Photomicrograph of a urine filtration membrane, 4× objective. The field of view is about 1.5 mm × 1.1 mm.
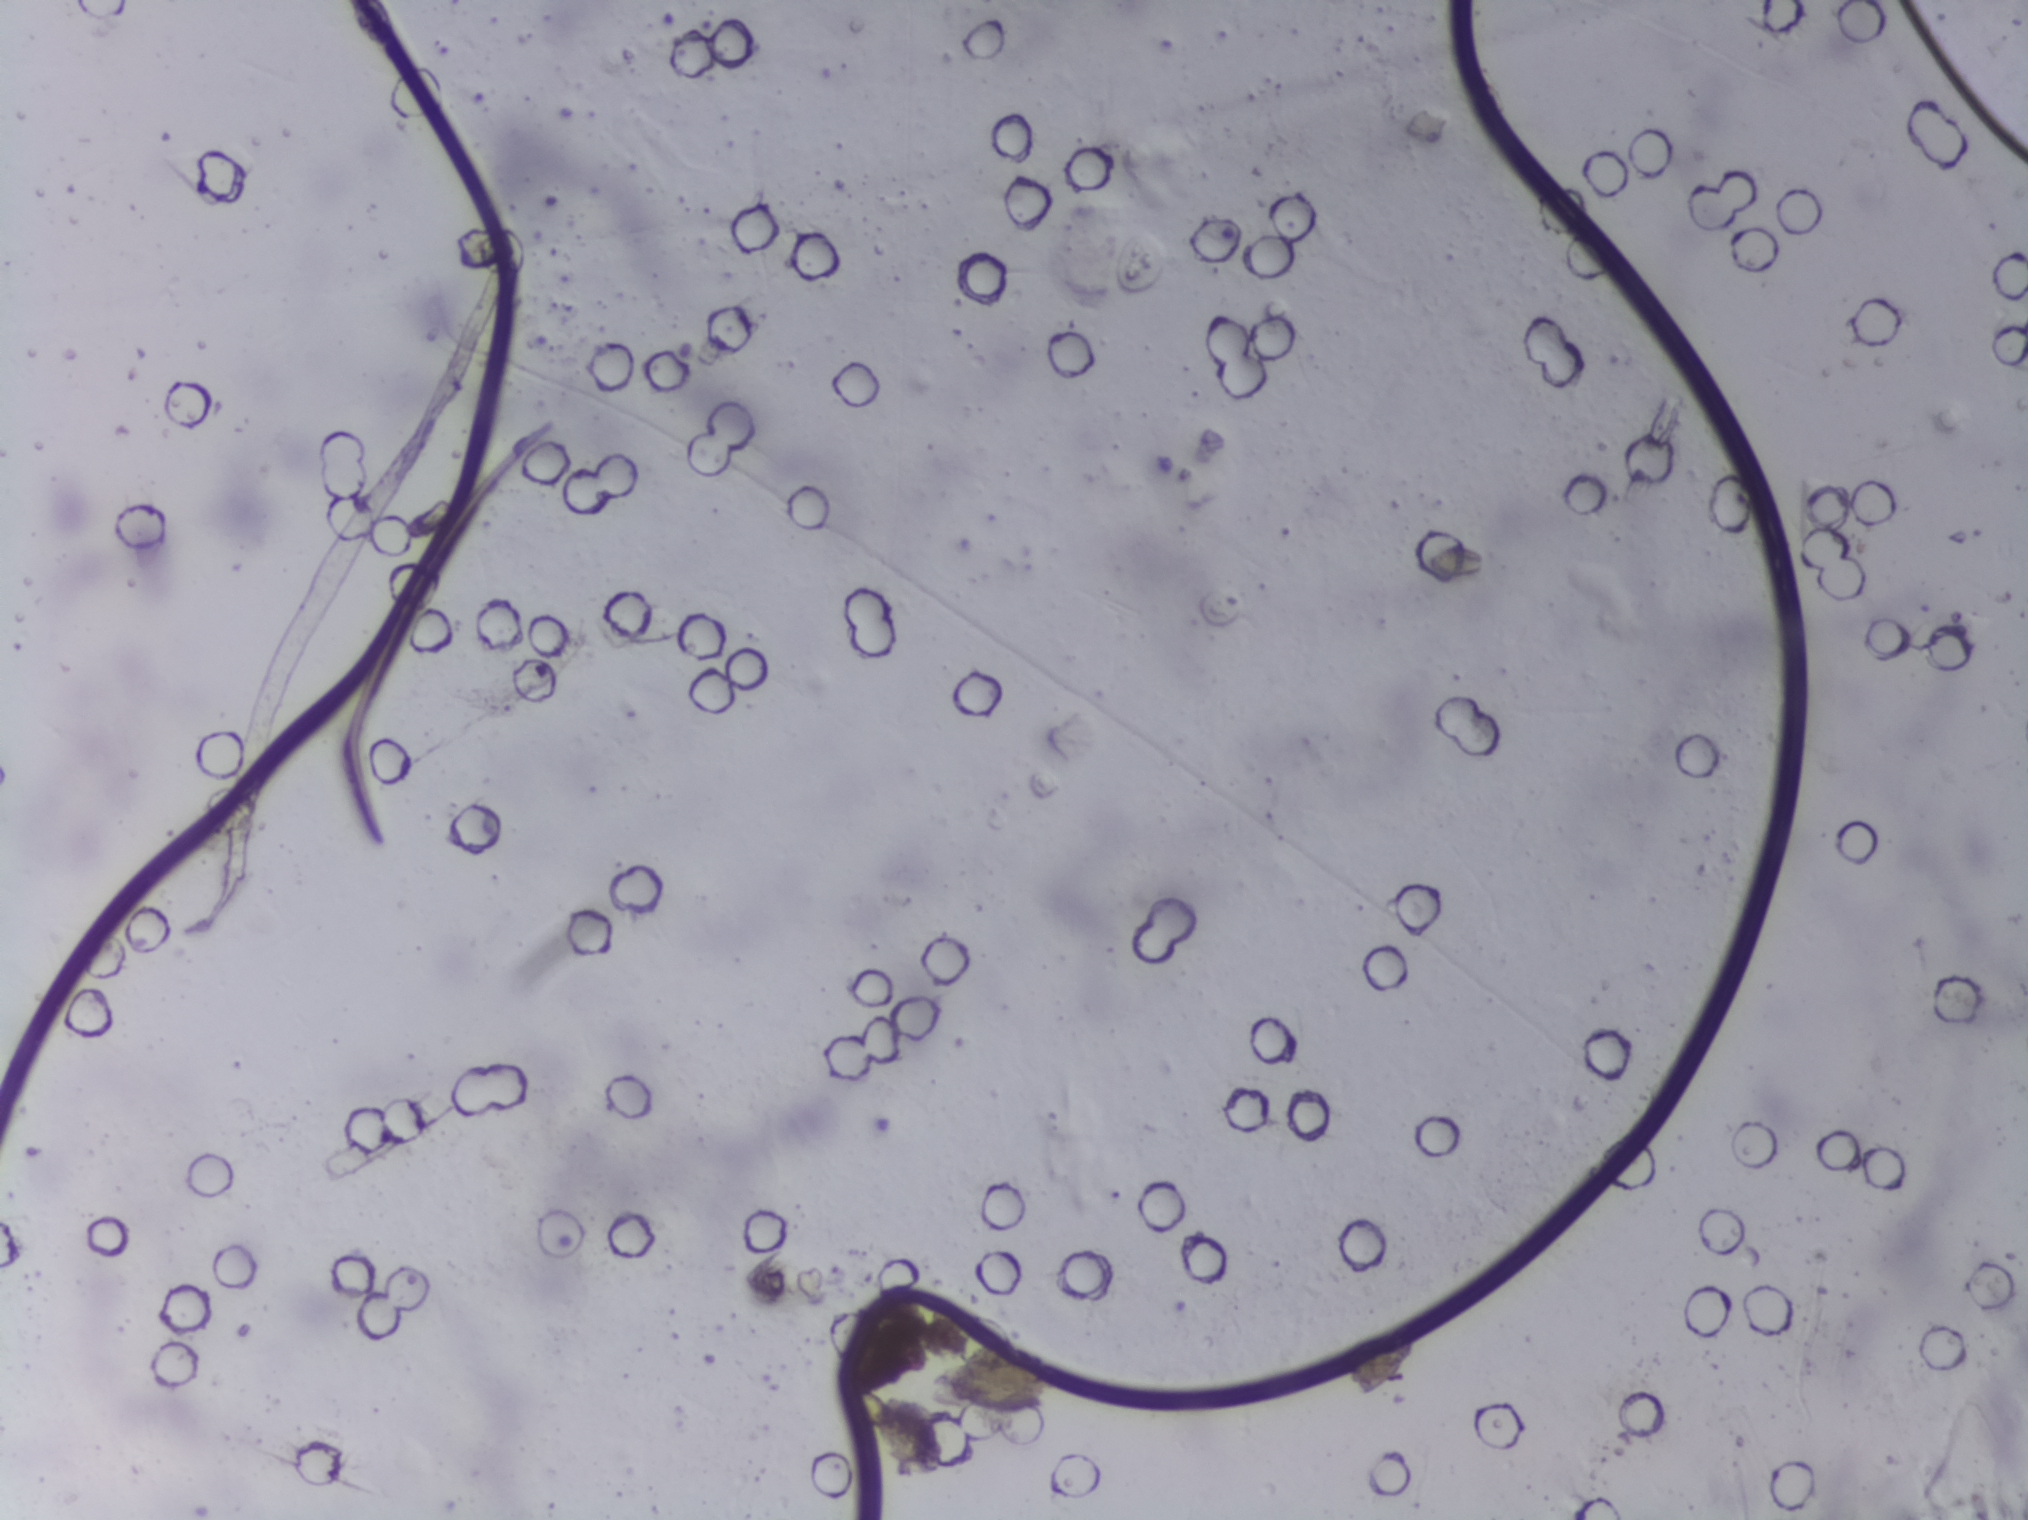
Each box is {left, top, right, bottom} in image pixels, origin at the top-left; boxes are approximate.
The expert annotation outlines no Schistosoma egg in this image.